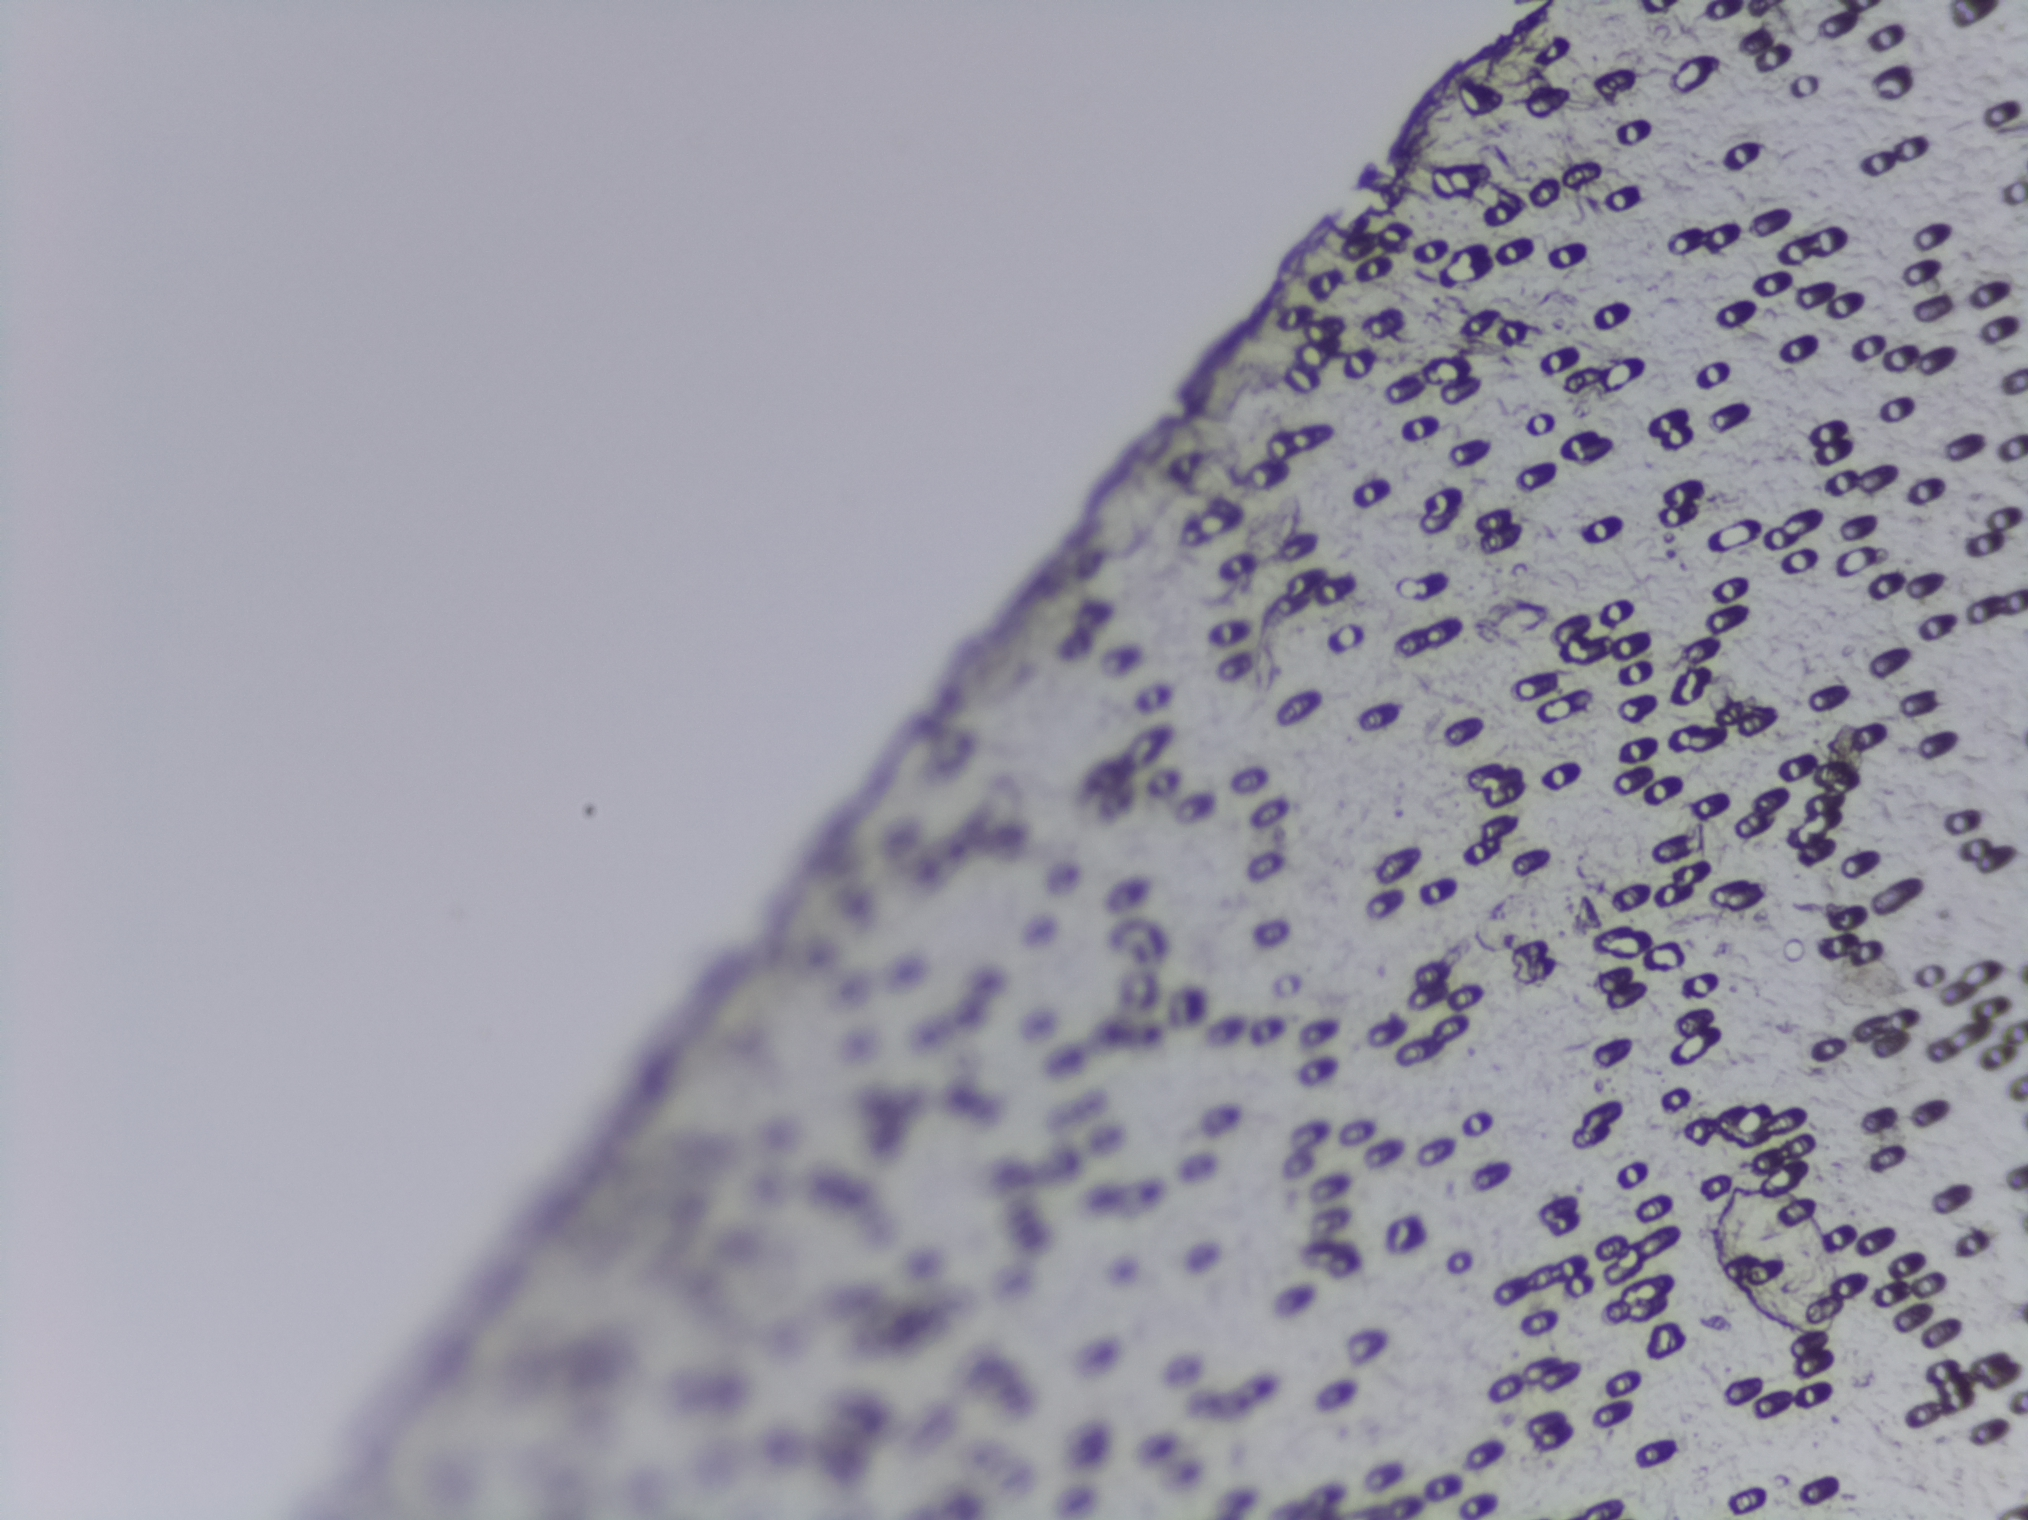
One field of view of a urine filter membrane, 4× objective, 2028 × 1520 pixels. The field of view is about 1.5 mm × 1.1 mm.
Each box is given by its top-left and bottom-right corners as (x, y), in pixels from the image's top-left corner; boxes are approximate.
Schistosoma egg areas, outlined: top-left (1697, 1145), bottom-right (1852, 1358). Eggs that touch can end up inside the same outlined area.